Microscope photograph (4× objective) of a membrane that a urine sample was filtered through. Field of view: about 1.5 mm wide and 1.1 mm high.
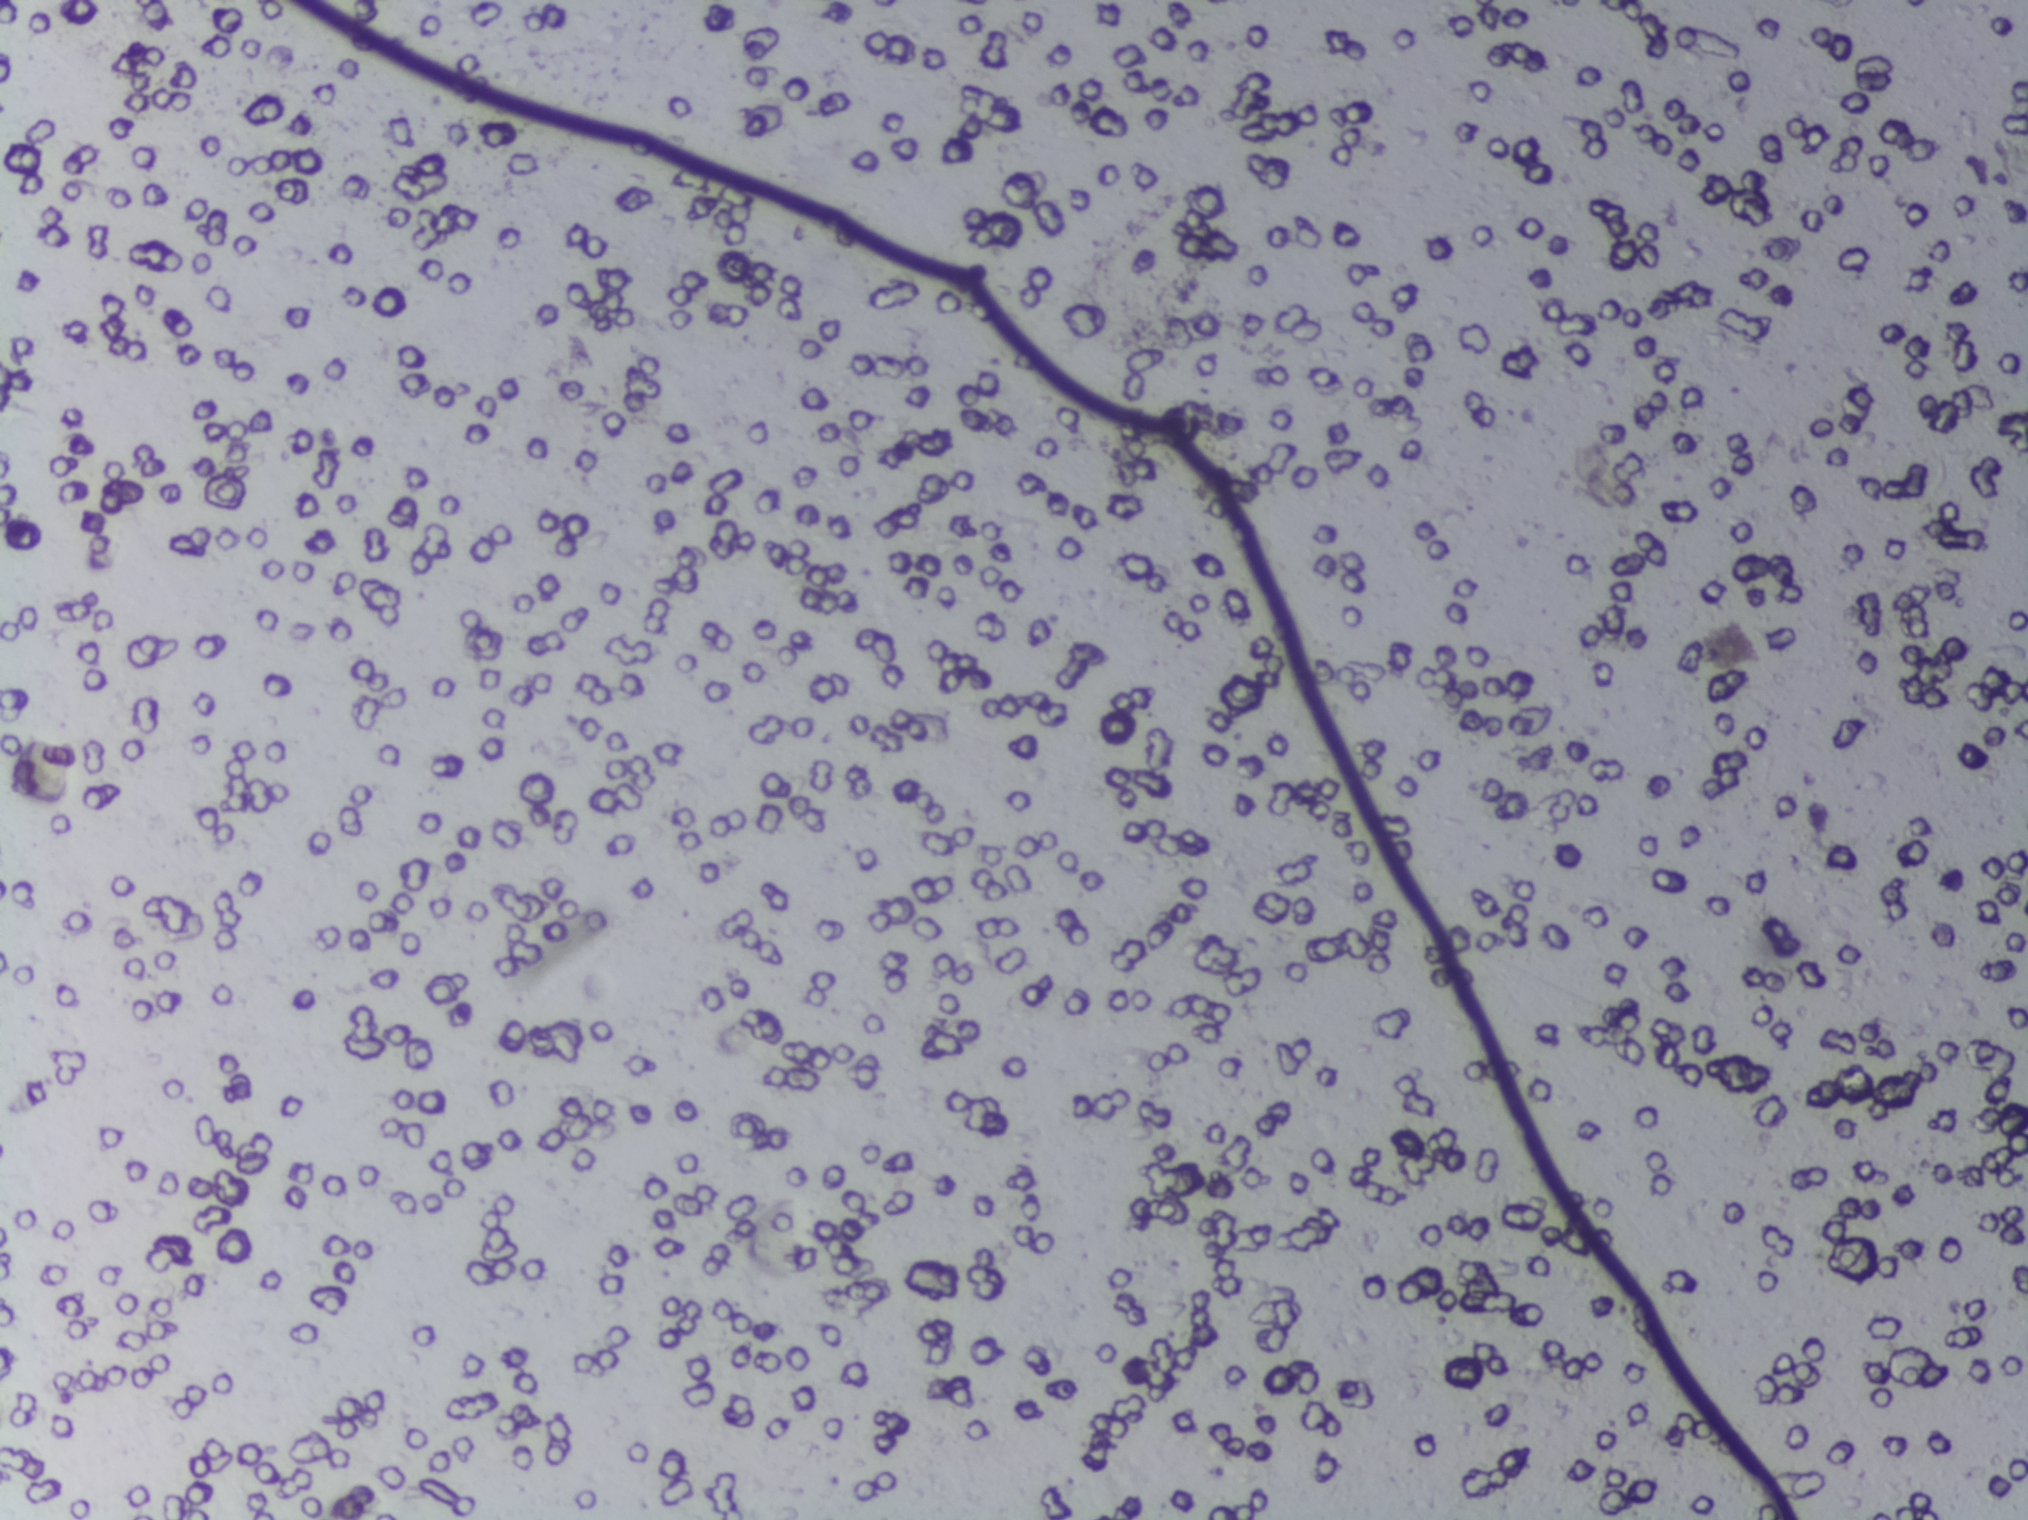
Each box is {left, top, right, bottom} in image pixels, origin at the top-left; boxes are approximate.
Schistosoma eggs: none outlined.